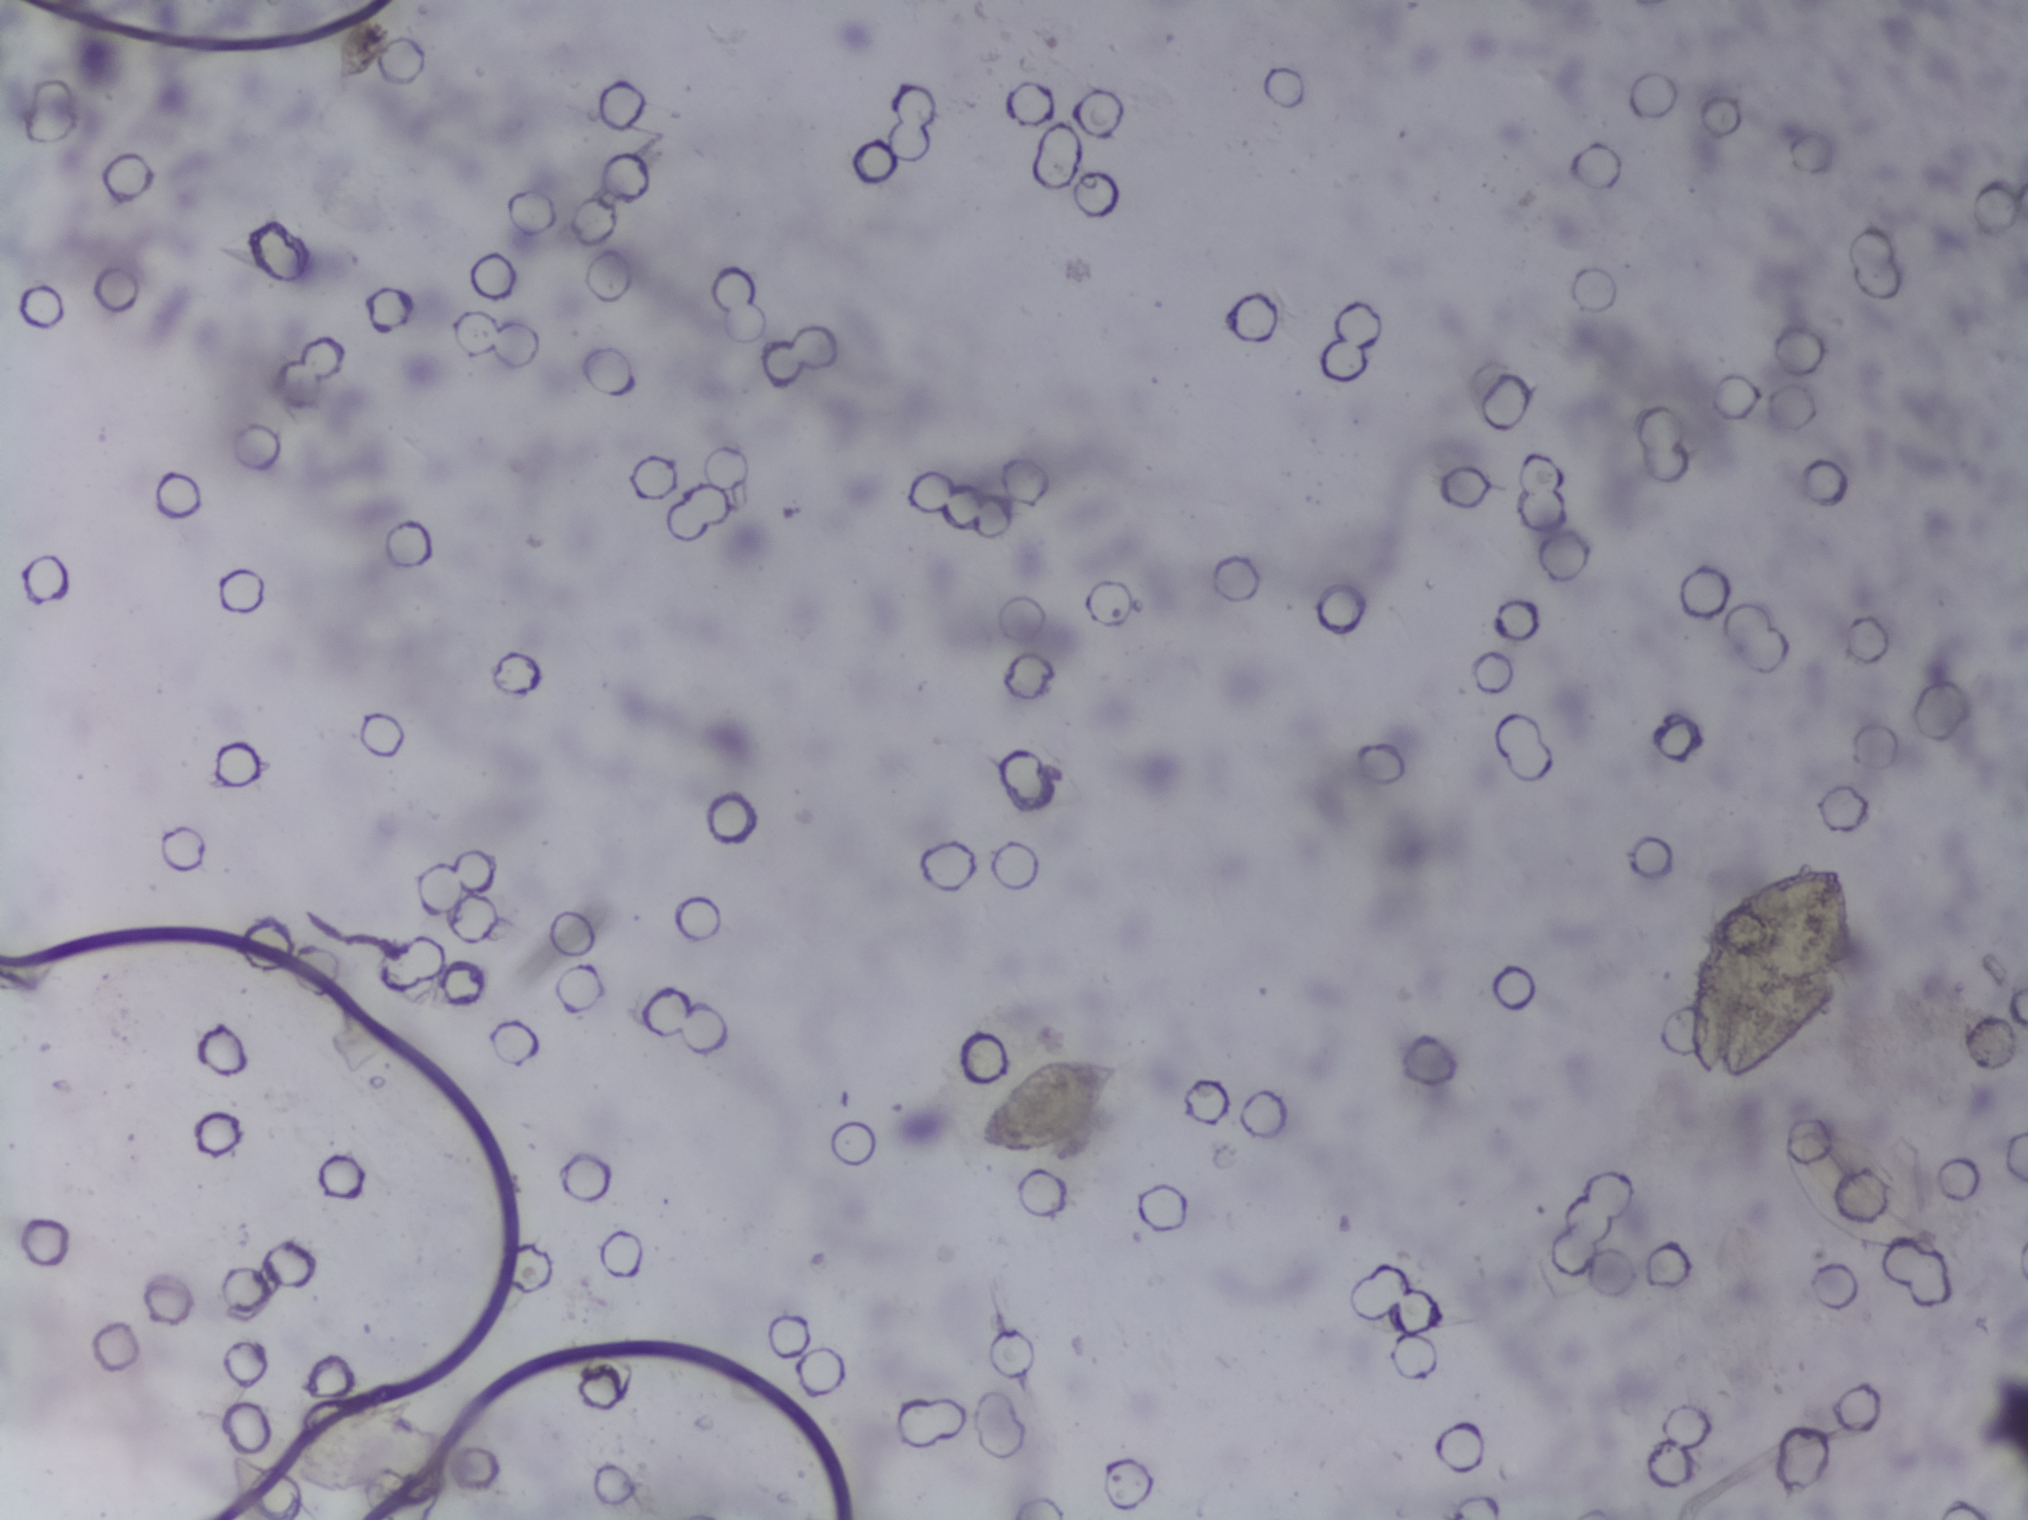
Photograph from an automated digital microscope: urine filter membrane, 4× objective.
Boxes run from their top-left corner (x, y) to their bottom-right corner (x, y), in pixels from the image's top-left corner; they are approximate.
Schistosoma eggs are outlined in two areas of this image, listed from left to right: (976, 1058) to (1122, 1153) and (1679, 857) to (1854, 1083). A single outlined area may contain several eggs.